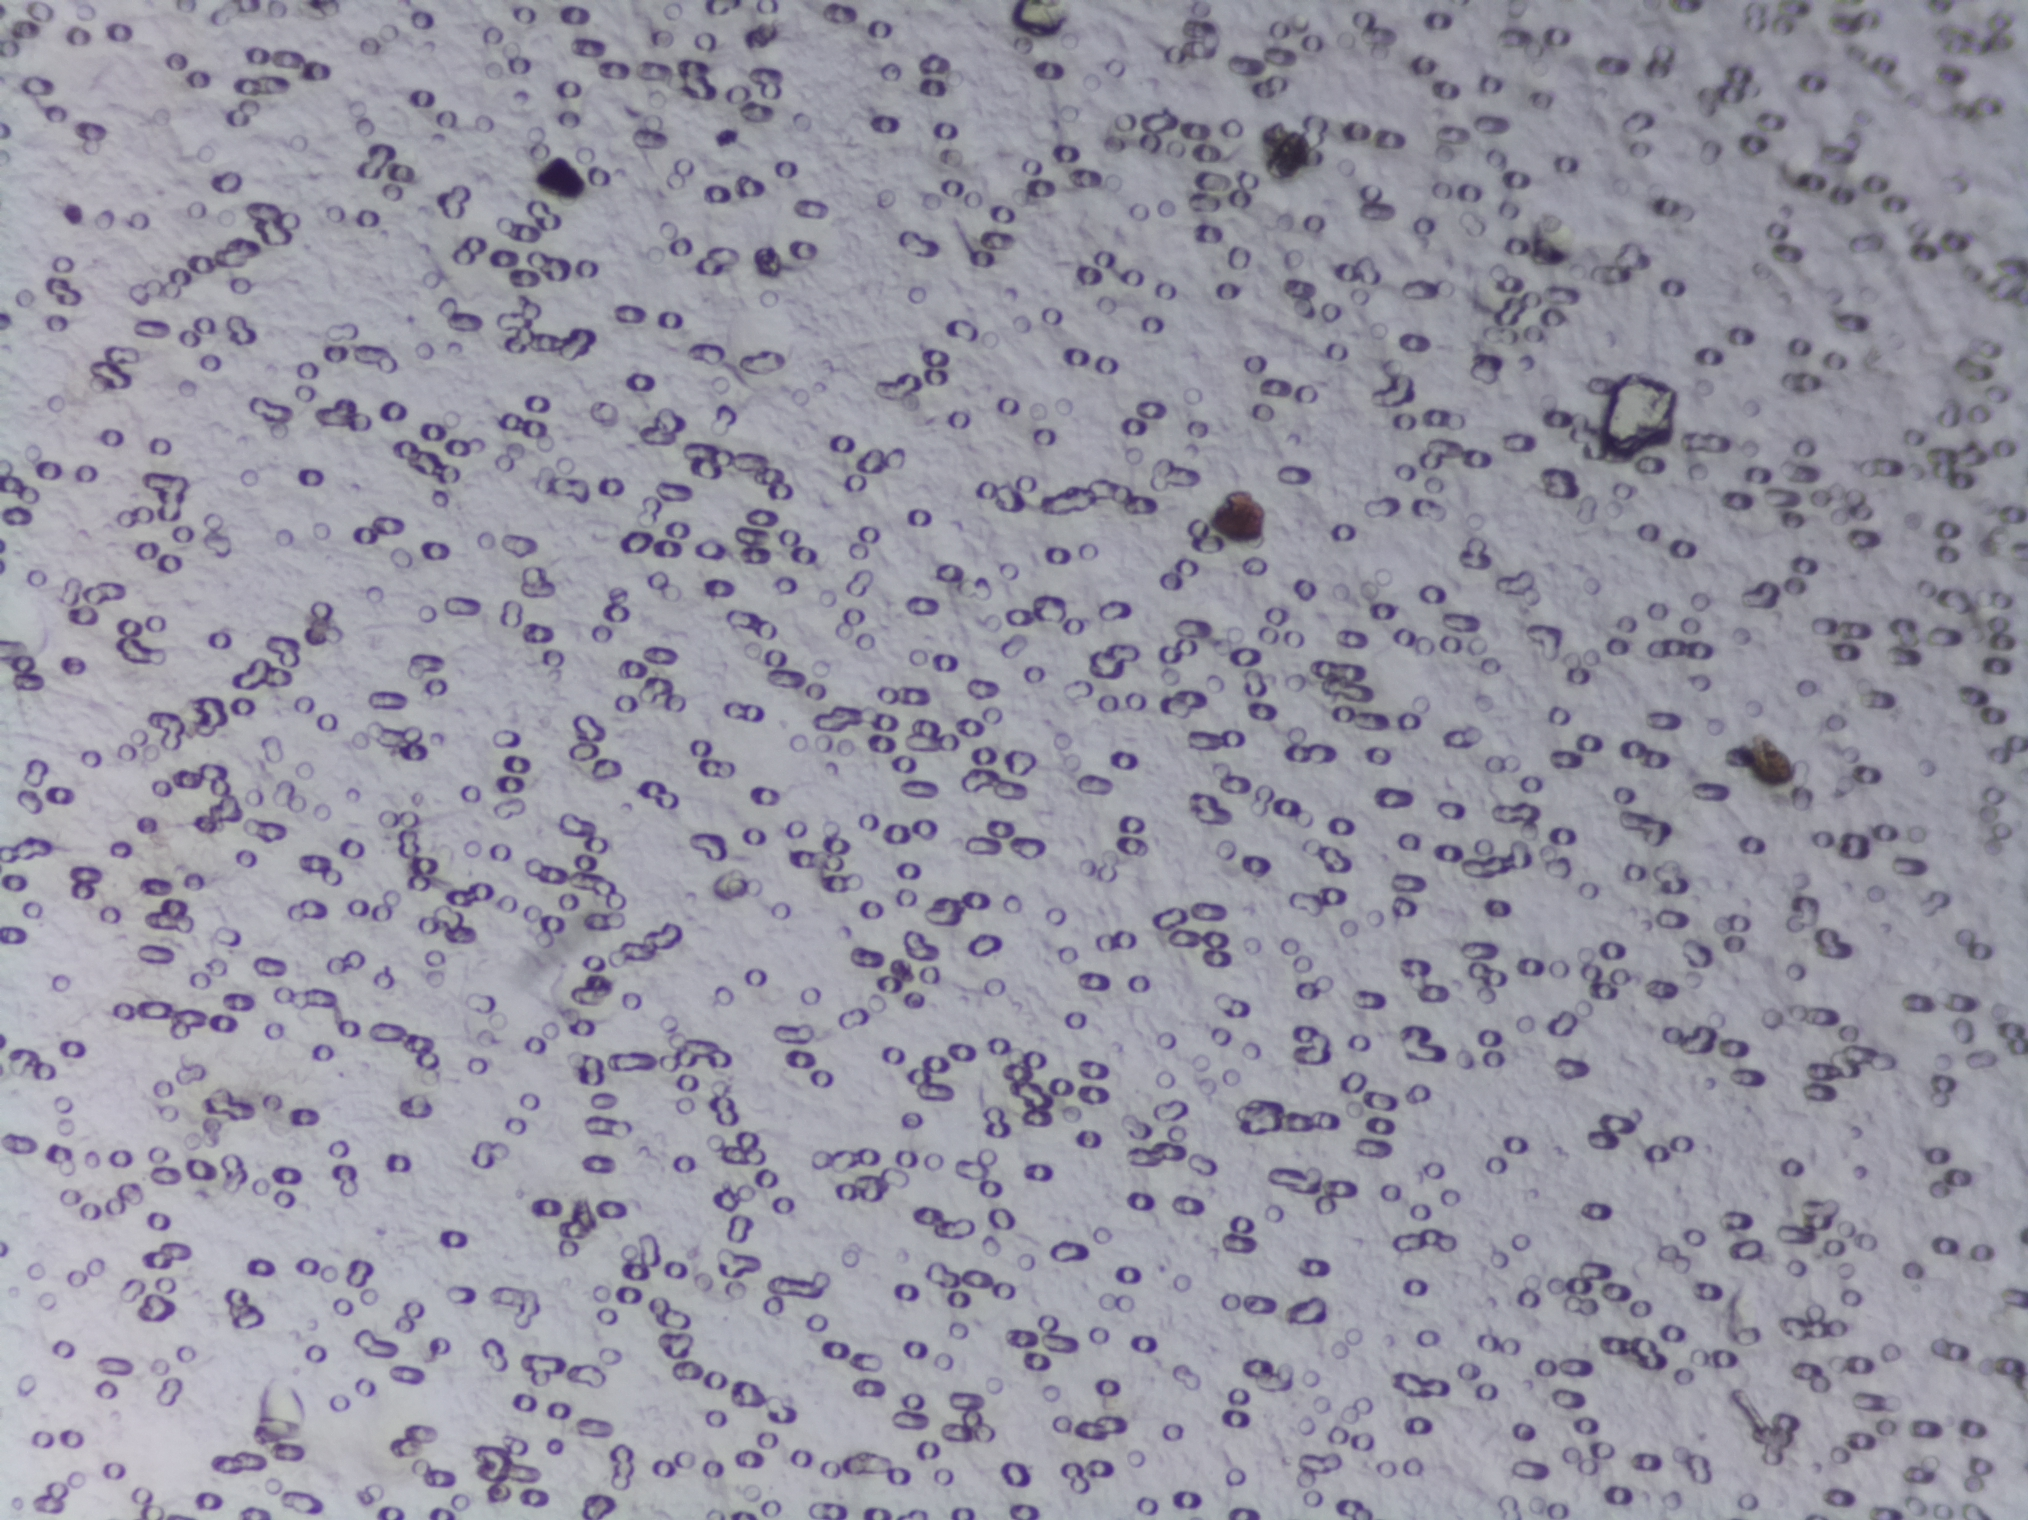
Photomicrograph of a urine filtration membrane, 4× objective.
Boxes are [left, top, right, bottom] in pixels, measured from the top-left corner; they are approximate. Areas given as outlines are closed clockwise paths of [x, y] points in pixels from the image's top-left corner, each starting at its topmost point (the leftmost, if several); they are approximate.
The expert annotation marks no Schistosoma egg in this field of view.